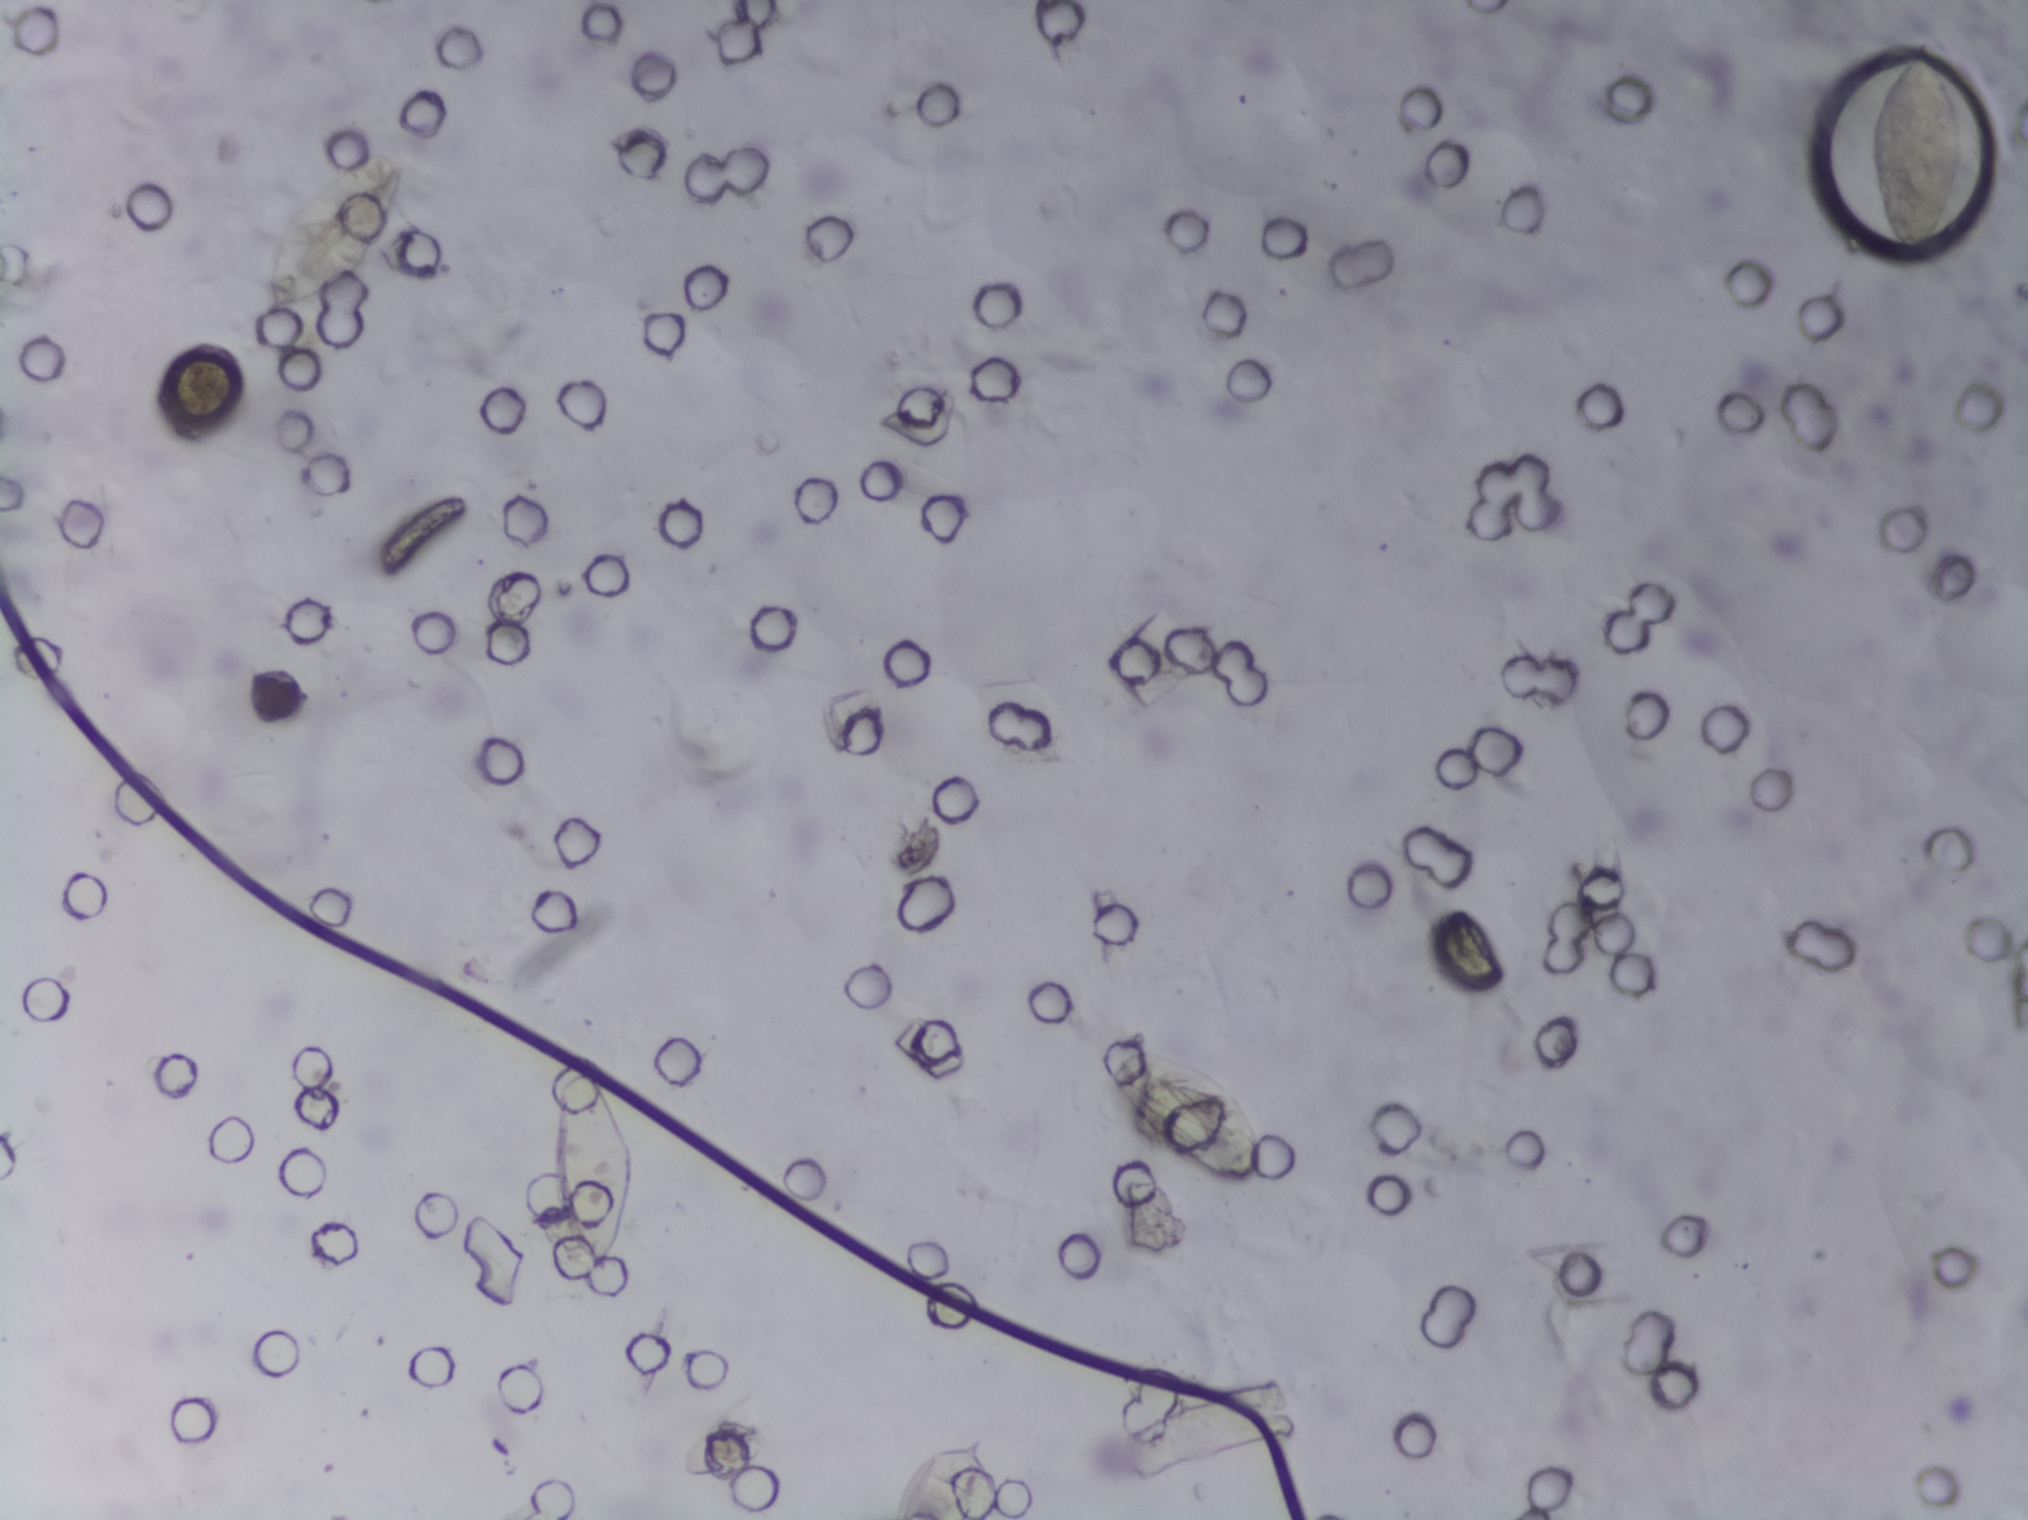
Microscope photograph (4× objective) of a membrane that a urine sample was filtered through. Field of view: about 1.5 mm wide and 1.1 mm high.
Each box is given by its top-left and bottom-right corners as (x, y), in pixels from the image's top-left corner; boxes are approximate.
Areas outlined as Schistosoma eggs, left to right:
1. top-left (258, 148), bottom-right (405, 322)
2. top-left (891, 1437), bottom-right (995, 1519) (reaching the bottom edge of the frame)
3. top-left (1865, 43), bottom-right (1964, 255)
An outlined area can hold more than one egg.